Microscope photograph (4× objective) of a membrane that a urine sample was filtered through.
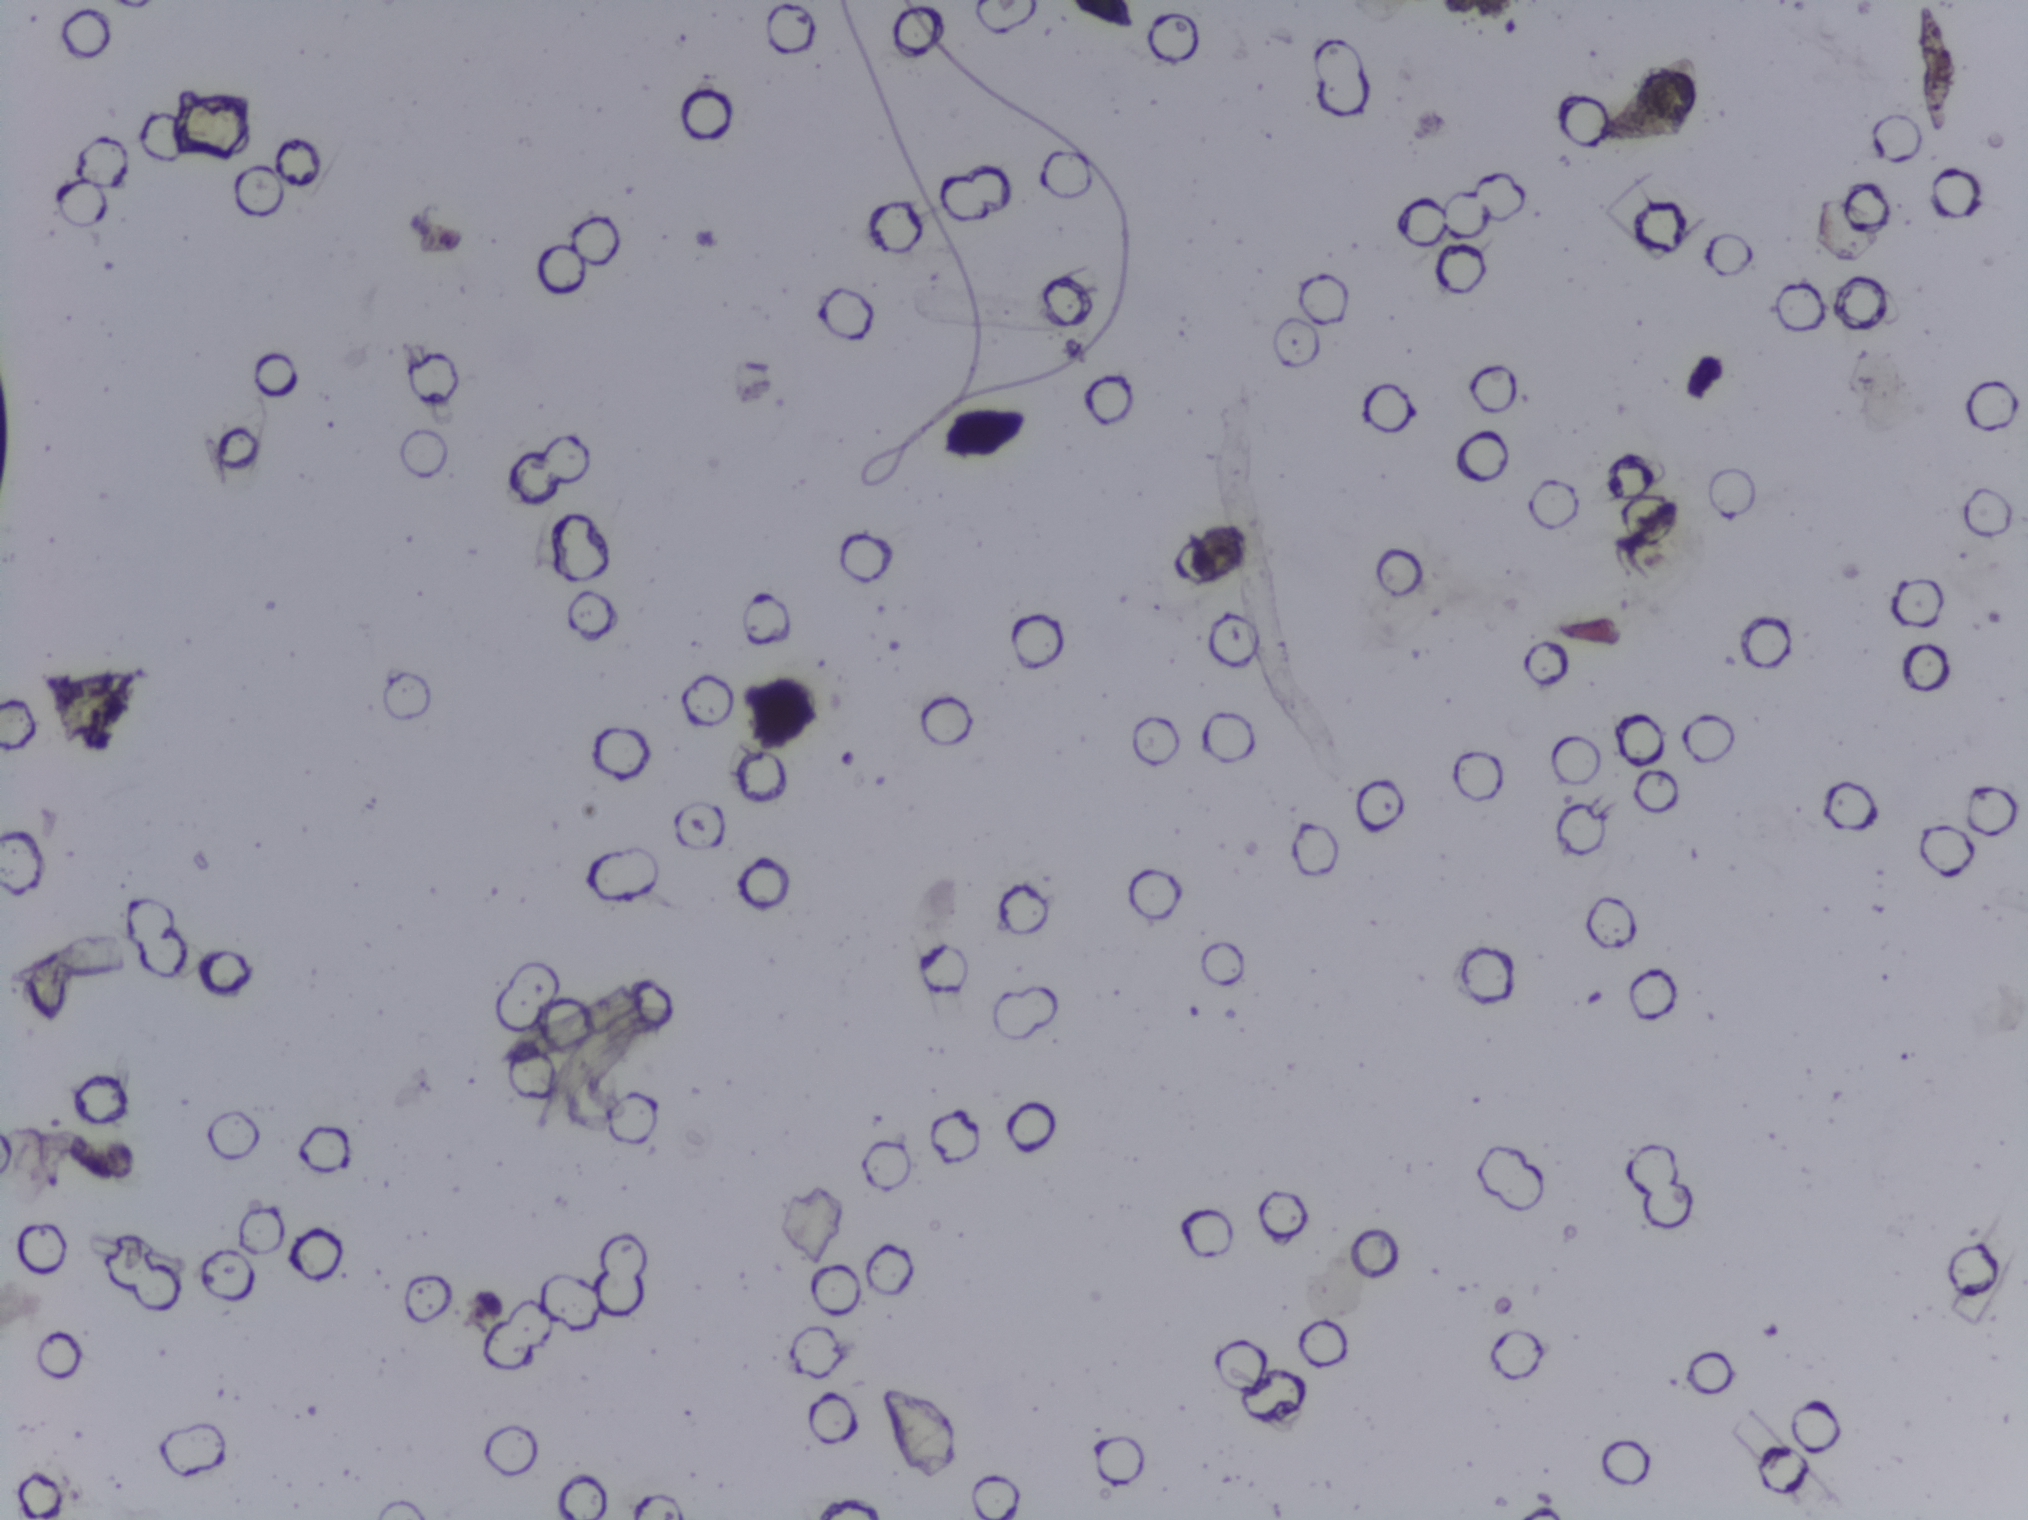
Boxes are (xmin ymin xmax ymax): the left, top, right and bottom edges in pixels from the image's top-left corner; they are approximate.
No Schistosoma egg is outlined in this image's expert annotation.